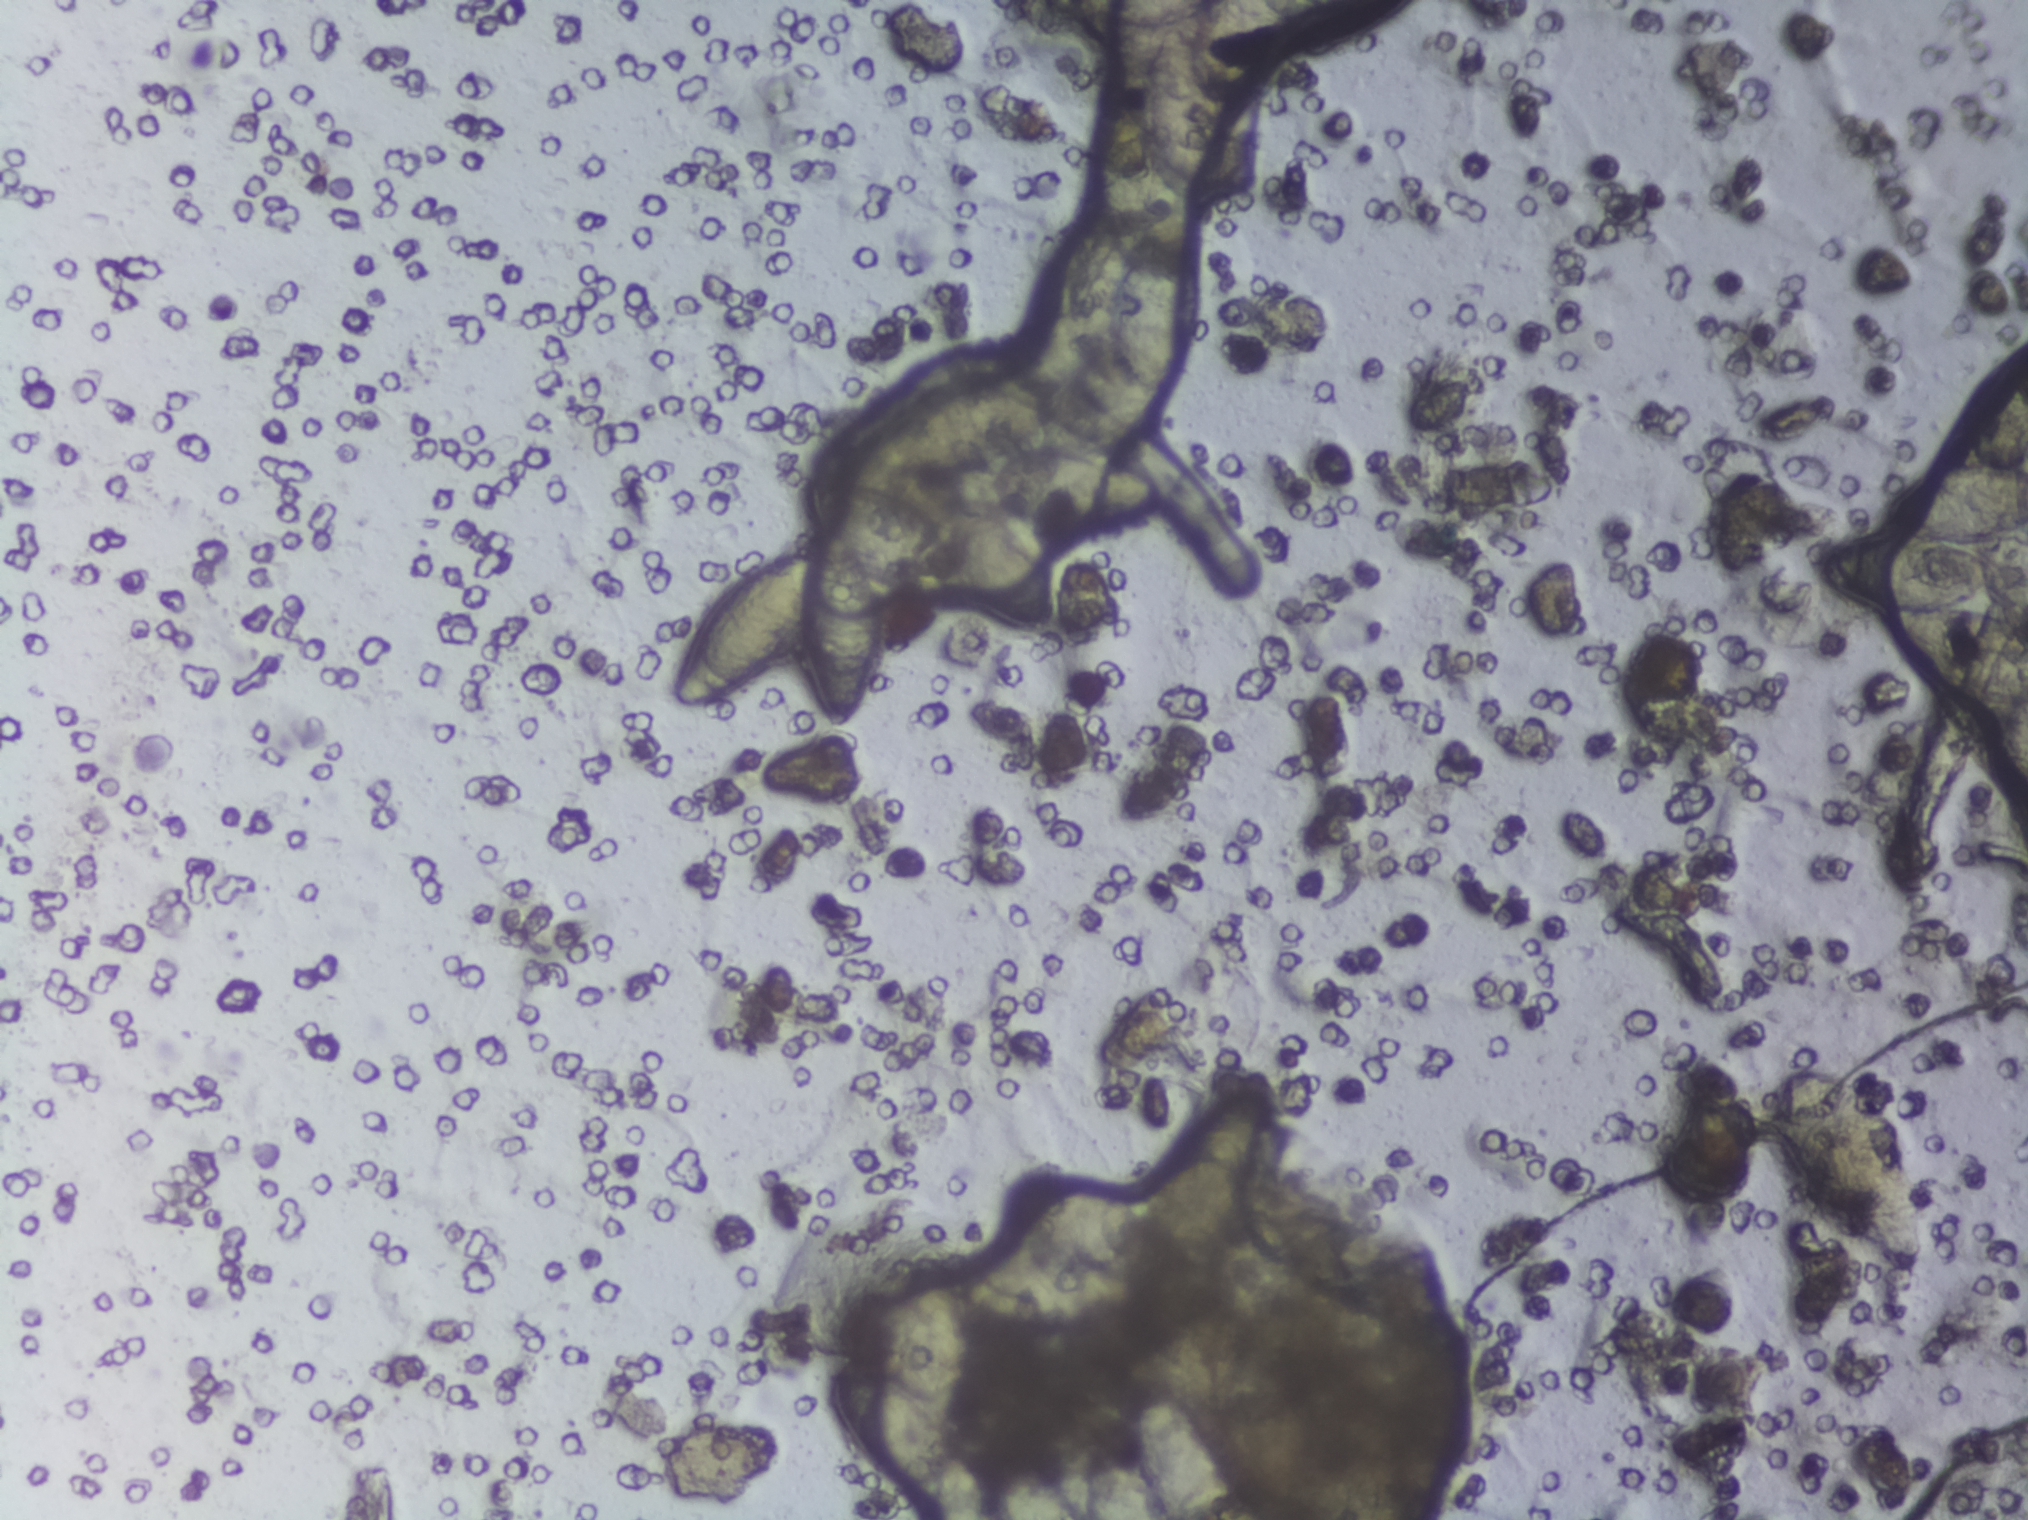
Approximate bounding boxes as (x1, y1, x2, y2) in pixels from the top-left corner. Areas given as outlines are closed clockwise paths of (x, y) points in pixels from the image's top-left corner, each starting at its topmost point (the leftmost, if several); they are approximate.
Areas outlined as Schistosoma eggs: outline (1114, 0), (1297, 0), (1275, 40), (1223, 89), (1244, 166), (1243, 196), (1203, 201), (1162, 170), (1152, 223), (1171, 232), (1187, 263), (1183, 357), (1145, 429), (1103, 457), (1162, 487), (1162, 505), (1147, 517), (1080, 532), (1029, 529), (1053, 557), (1048, 561), (1057, 628), (1051, 635), (1006, 631), (963, 586), (954, 600), (917, 602), (876, 588), (877, 669), (854, 723), (826, 725), (817, 716), (791, 647), (782, 665), (755, 683), (705, 710), (674, 712), (668, 682), (694, 614), (742, 566), (794, 546), (814, 522), (806, 503), (808, 474), (888, 488), (934, 523), (938, 498), (996, 509), (983, 498), (991, 466), (922, 480), (872, 480), (848, 466), (848, 455), (867, 430), (922, 394), (991, 376), (996, 349), (1021, 319), (1072, 306), (1116, 305), (1113, 260), (1122, 242), (1099, 237), (1091, 226), (1083, 165), (1107, 84), (1101, 33) (a cluster of eggs; reaching the top edge of the frame); outline (1250, 1081), (1266, 1081), (1285, 1093), (1288, 1127), (1238, 1252), (1211, 1270), (1183, 1270), (1159, 1243), (1159, 1283), (1119, 1313), (1073, 1328), (1013, 1325), (971, 1305), (970, 1379), (954, 1431), (972, 1458), (987, 1426), (1009, 1428), (1075, 1491), (1100, 1429), (1122, 1425), (1120, 1396), (1134, 1384), (1158, 1386), (1215, 1438), (1260, 1519), (944, 1517), (912, 1505), (836, 1445), (829, 1429), (829, 1378), (839, 1366), (867, 1366), (867, 1311), (908, 1245), (917, 1239), (940, 1244), (956, 1270), (965, 1258), (1004, 1244), (1036, 1243), (1011, 1222), (1002, 1195), (1002, 1185), (1028, 1175), (1110, 1176), (1133, 1192), (1147, 1217), (1149, 1195), (1200, 1116), (1224, 1092) (a cluster of eggs; reaching the bottom edge of the frame); box (1773, 1066, 1926, 1265); outline (2018, 346), (2027, 346), (2027, 522), (2017, 530), (2027, 536), (2027, 837), (1989, 765), (1989, 703), (1946, 694), (1891, 636), (1887, 615), (1851, 609), (1813, 572), (1815, 556), (1829, 545), (1868, 531), (1908, 529), (1876, 514), (1875, 498), (1885, 489), (1931, 471), (1980, 465), (1961, 429), (1961, 407), (1986, 369) (reaching the right edge of the frame). A single outlined area may contain several eggs.
Photograph from an automated digital microscope: urine filter membrane, 4× objective.